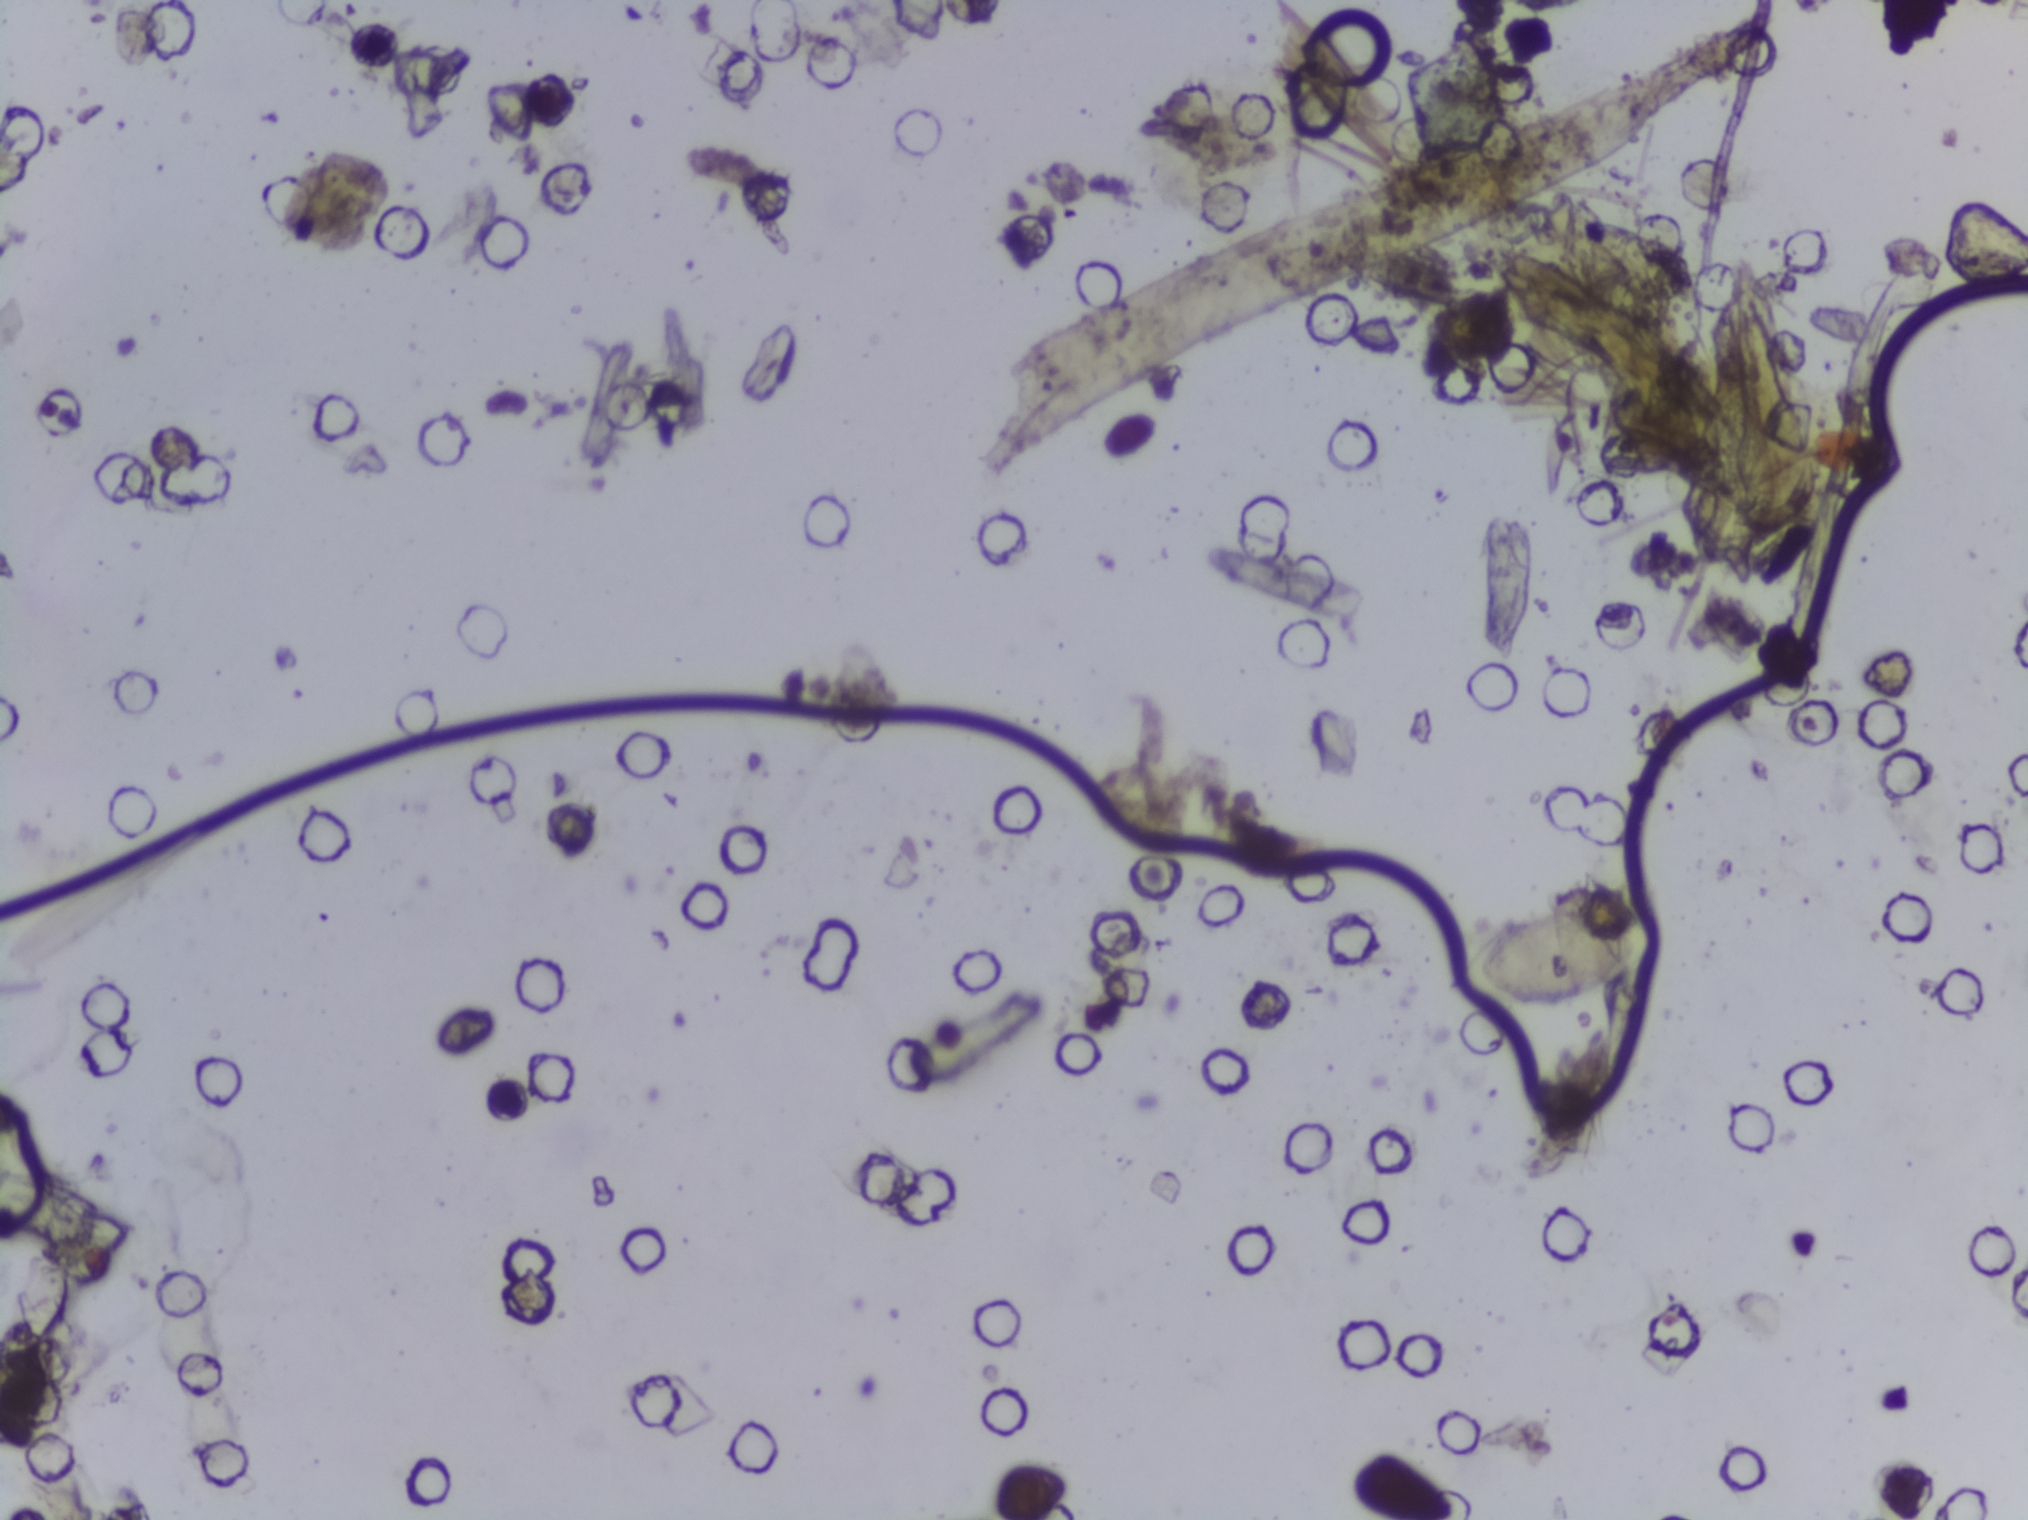
One field of view of a urine filter membrane, 4× objective, 2028 × 1520 pixels.
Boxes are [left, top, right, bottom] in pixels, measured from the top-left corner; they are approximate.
Schistosoma eggs are outlined in the expert annotation at [1444, 901, 1653, 1007]. Marked pixels, not the box around them: about 0.5% of the image. A single outlined area may contain several eggs.